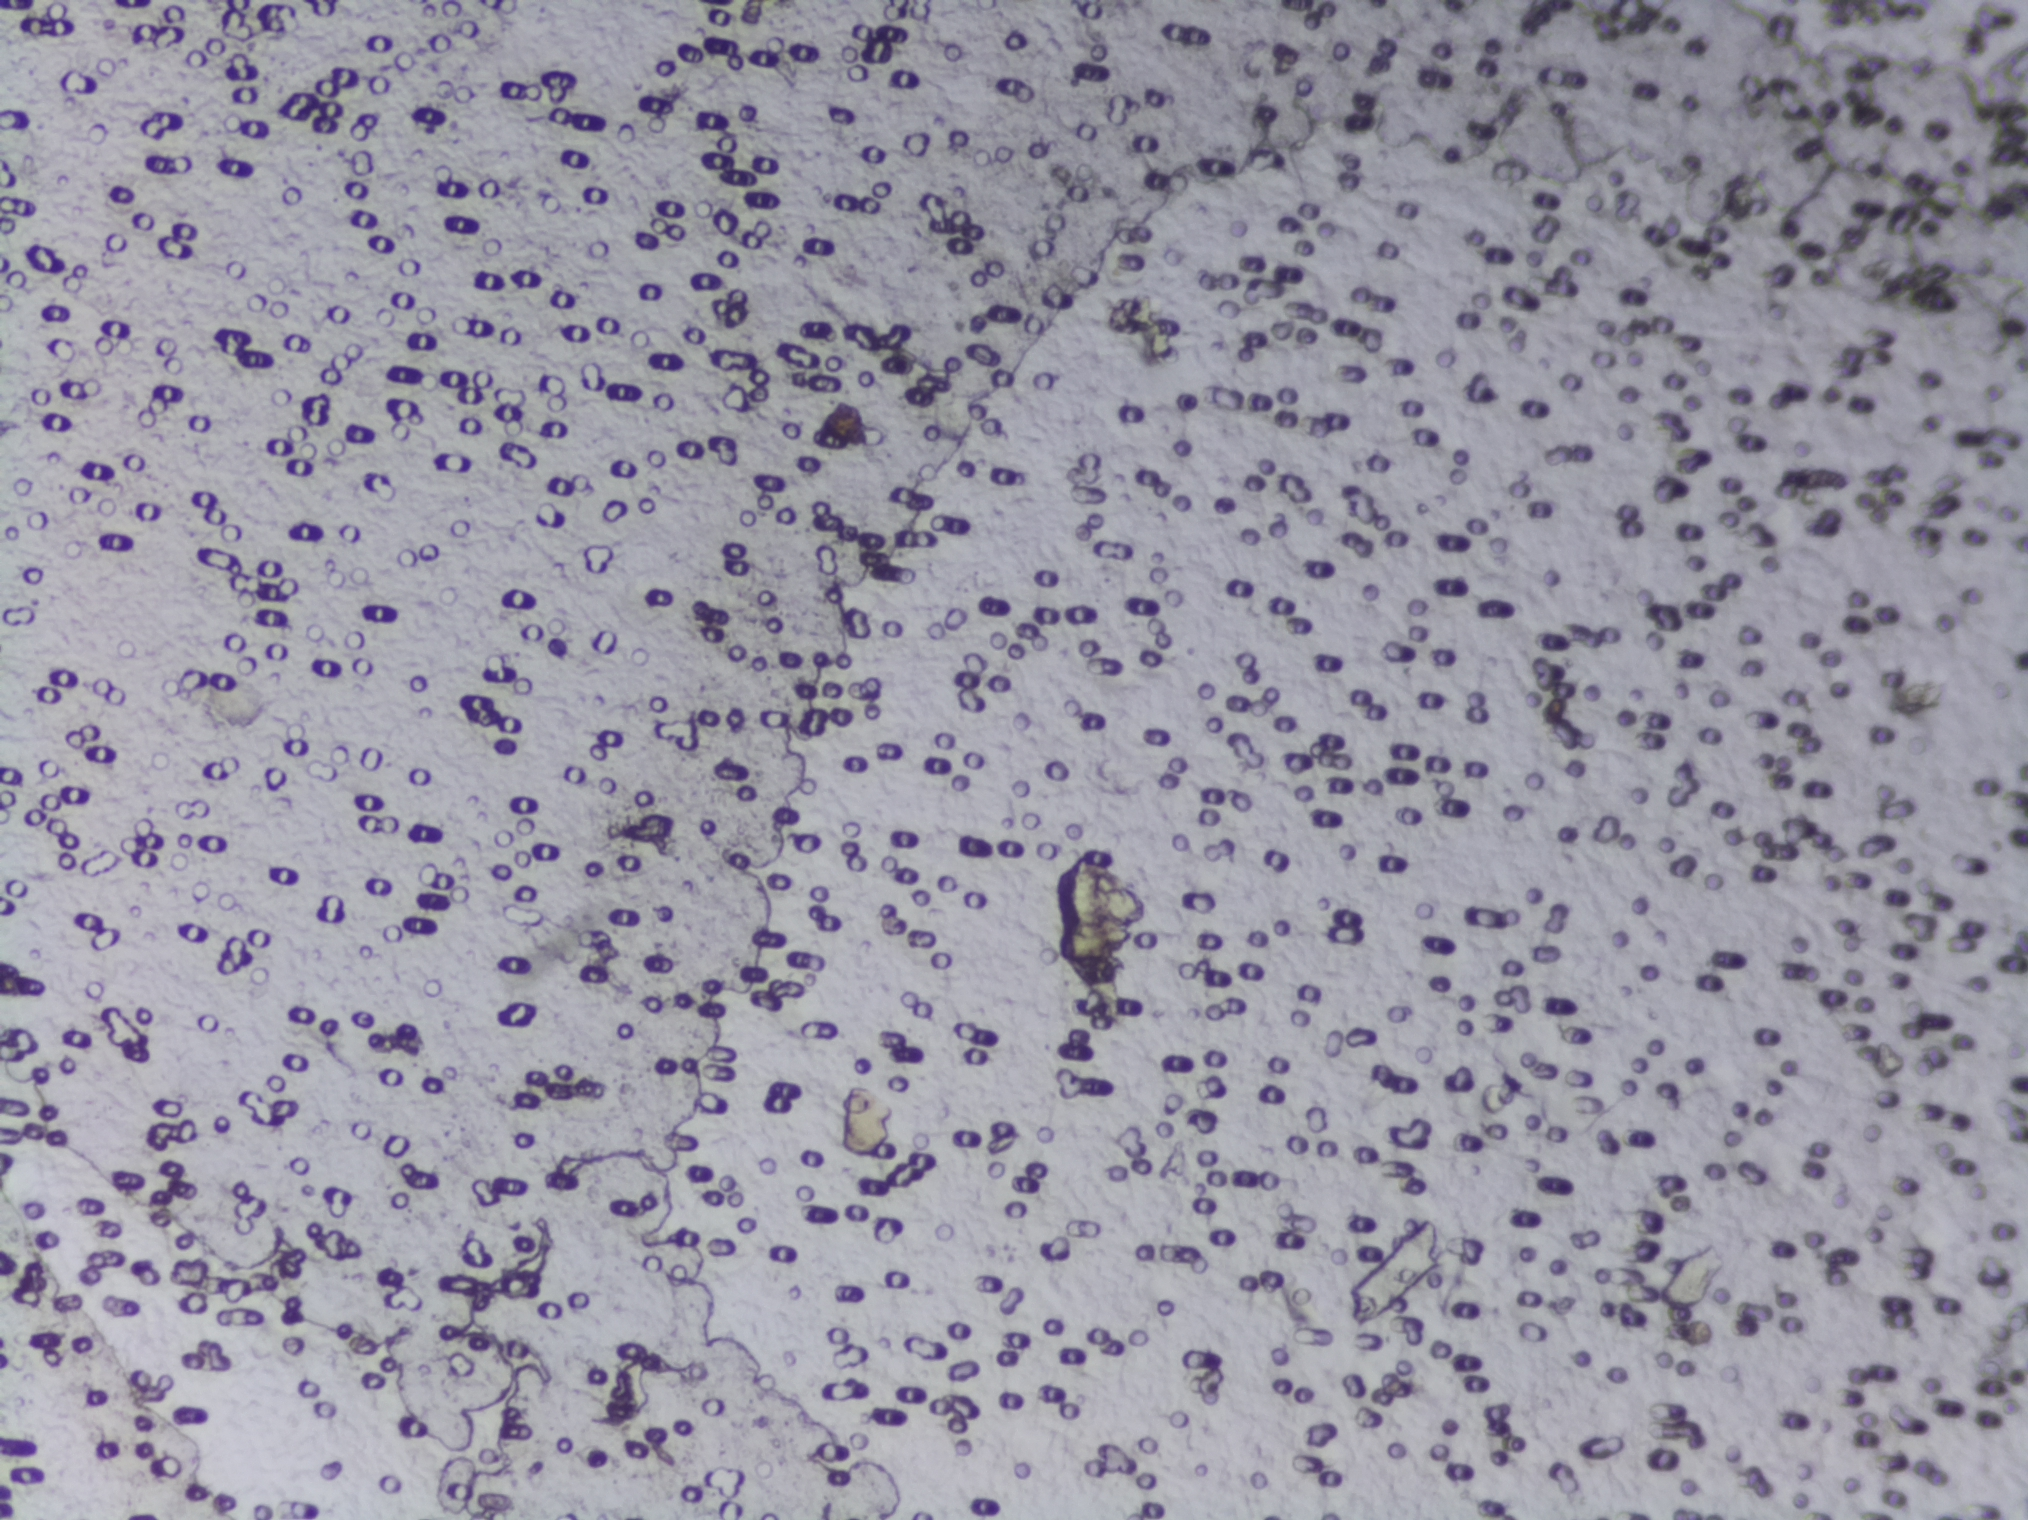
Urine filter membrane photographed through a 4× microscope objective. The field of view is about 1.5 mm × 1.1 mm.
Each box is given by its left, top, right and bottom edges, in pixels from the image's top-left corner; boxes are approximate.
No area of this image was outlined as a Schistosoma egg.